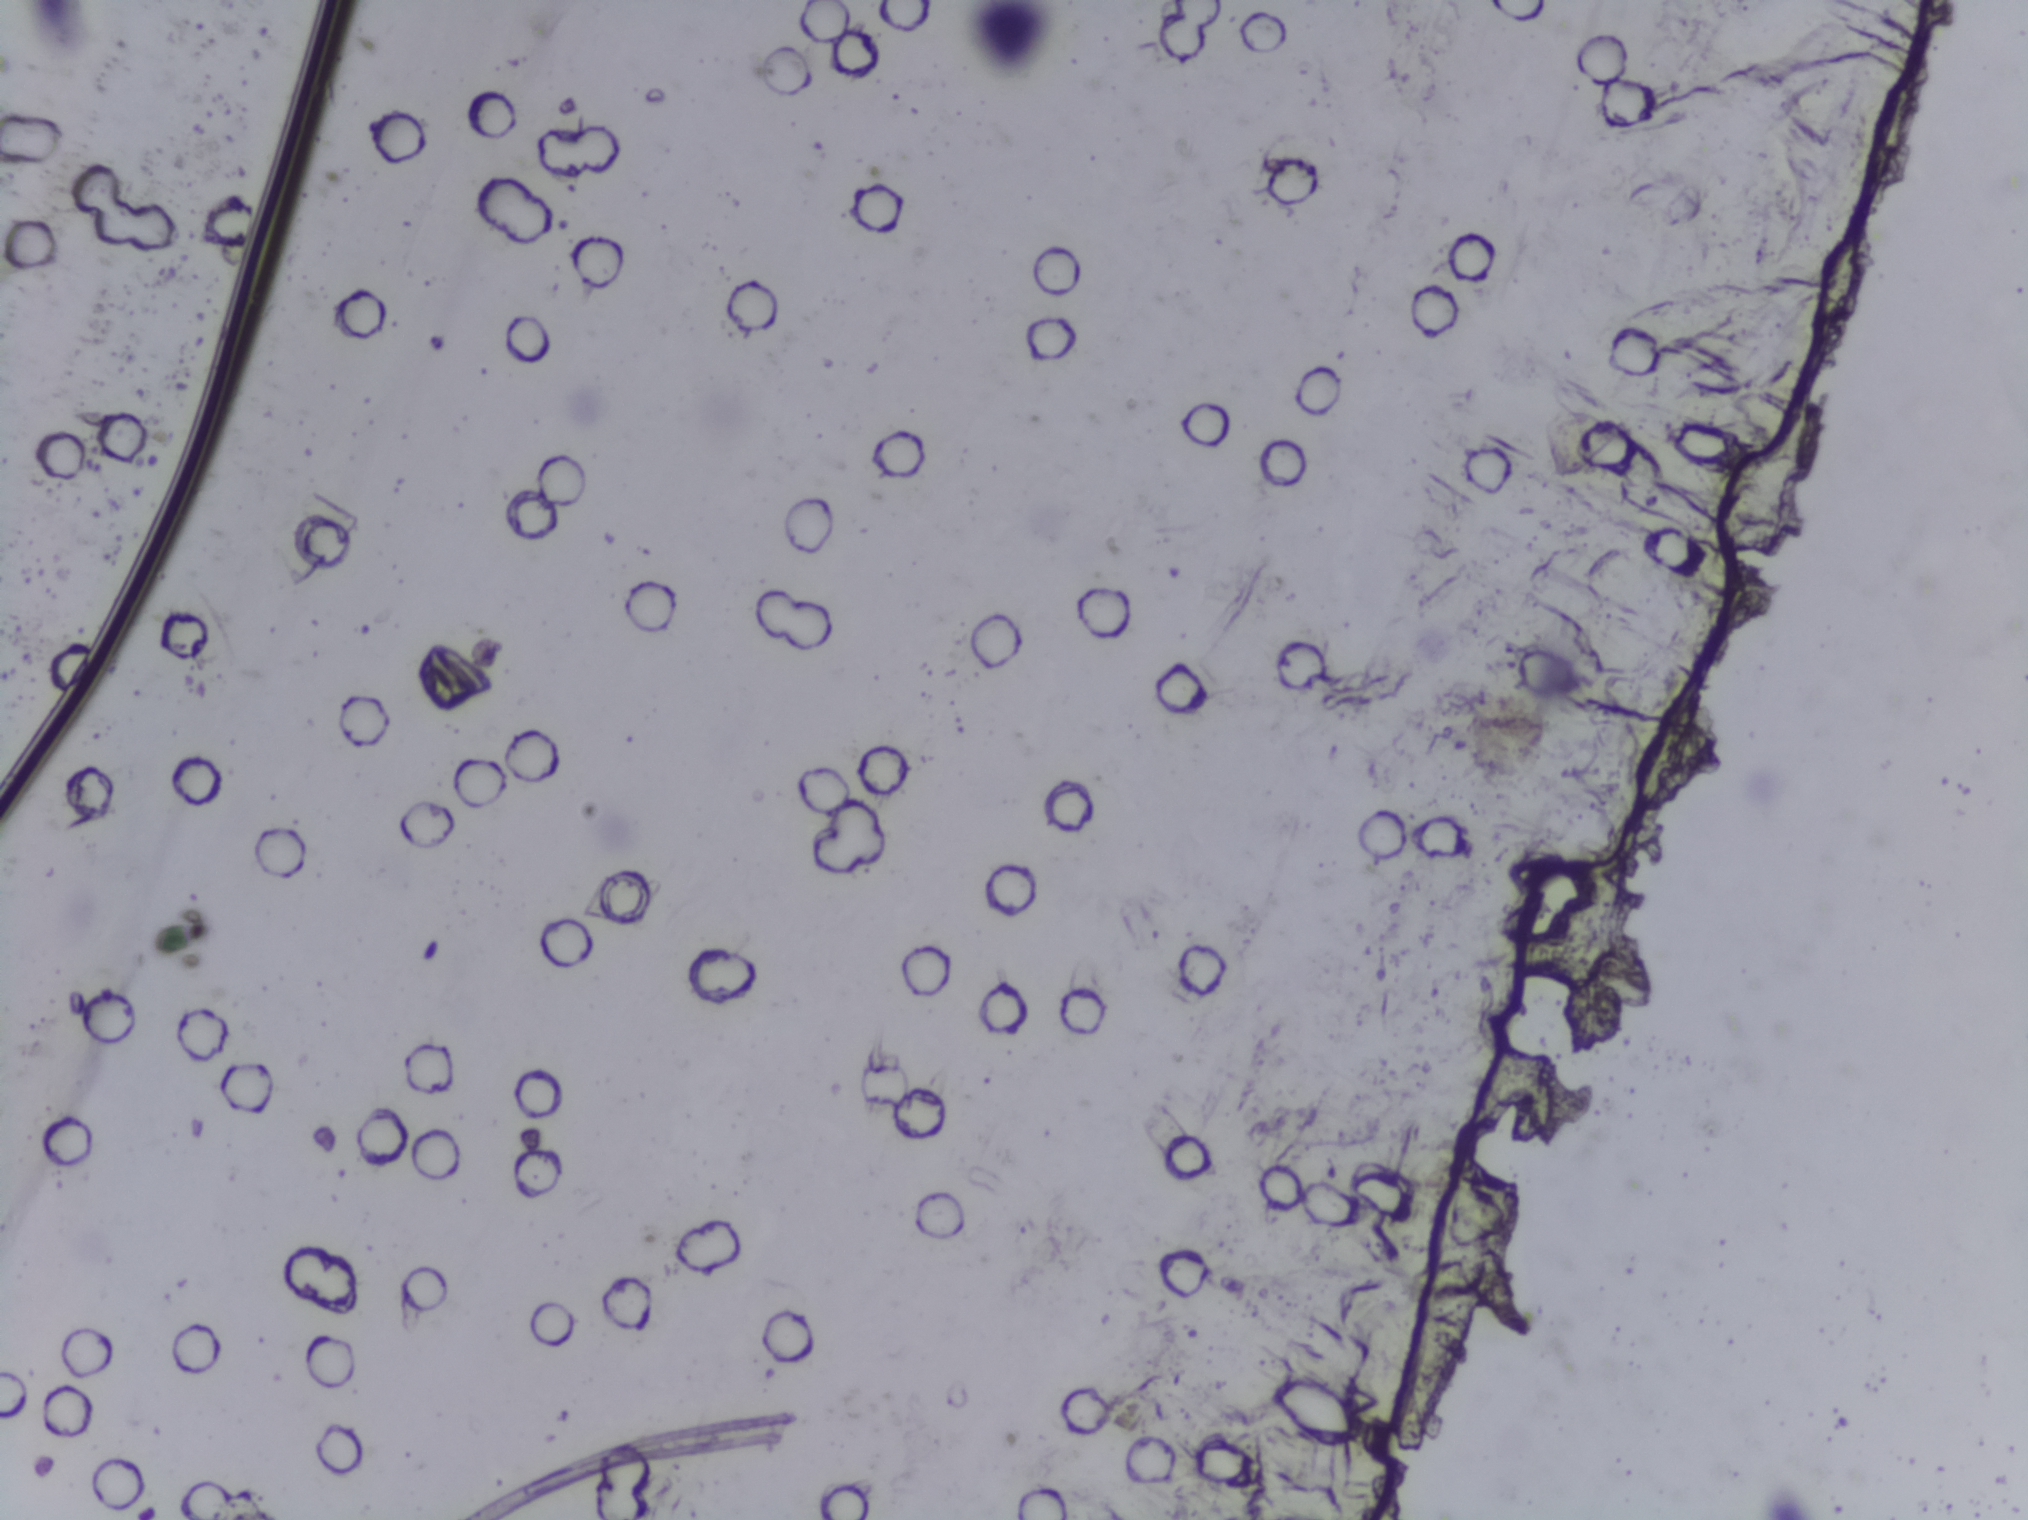
Urine filter membrane photographed through a 4× microscope objective.
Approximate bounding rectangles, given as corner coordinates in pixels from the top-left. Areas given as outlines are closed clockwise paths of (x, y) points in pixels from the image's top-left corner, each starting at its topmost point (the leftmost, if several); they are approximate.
The expert annotation marks no Schistosoma egg in this field of view.